Photograph from an automated digital microscope: urine filter membrane, 4× objective. The image covers about 1.5 × 1.1 mm of the membrane.
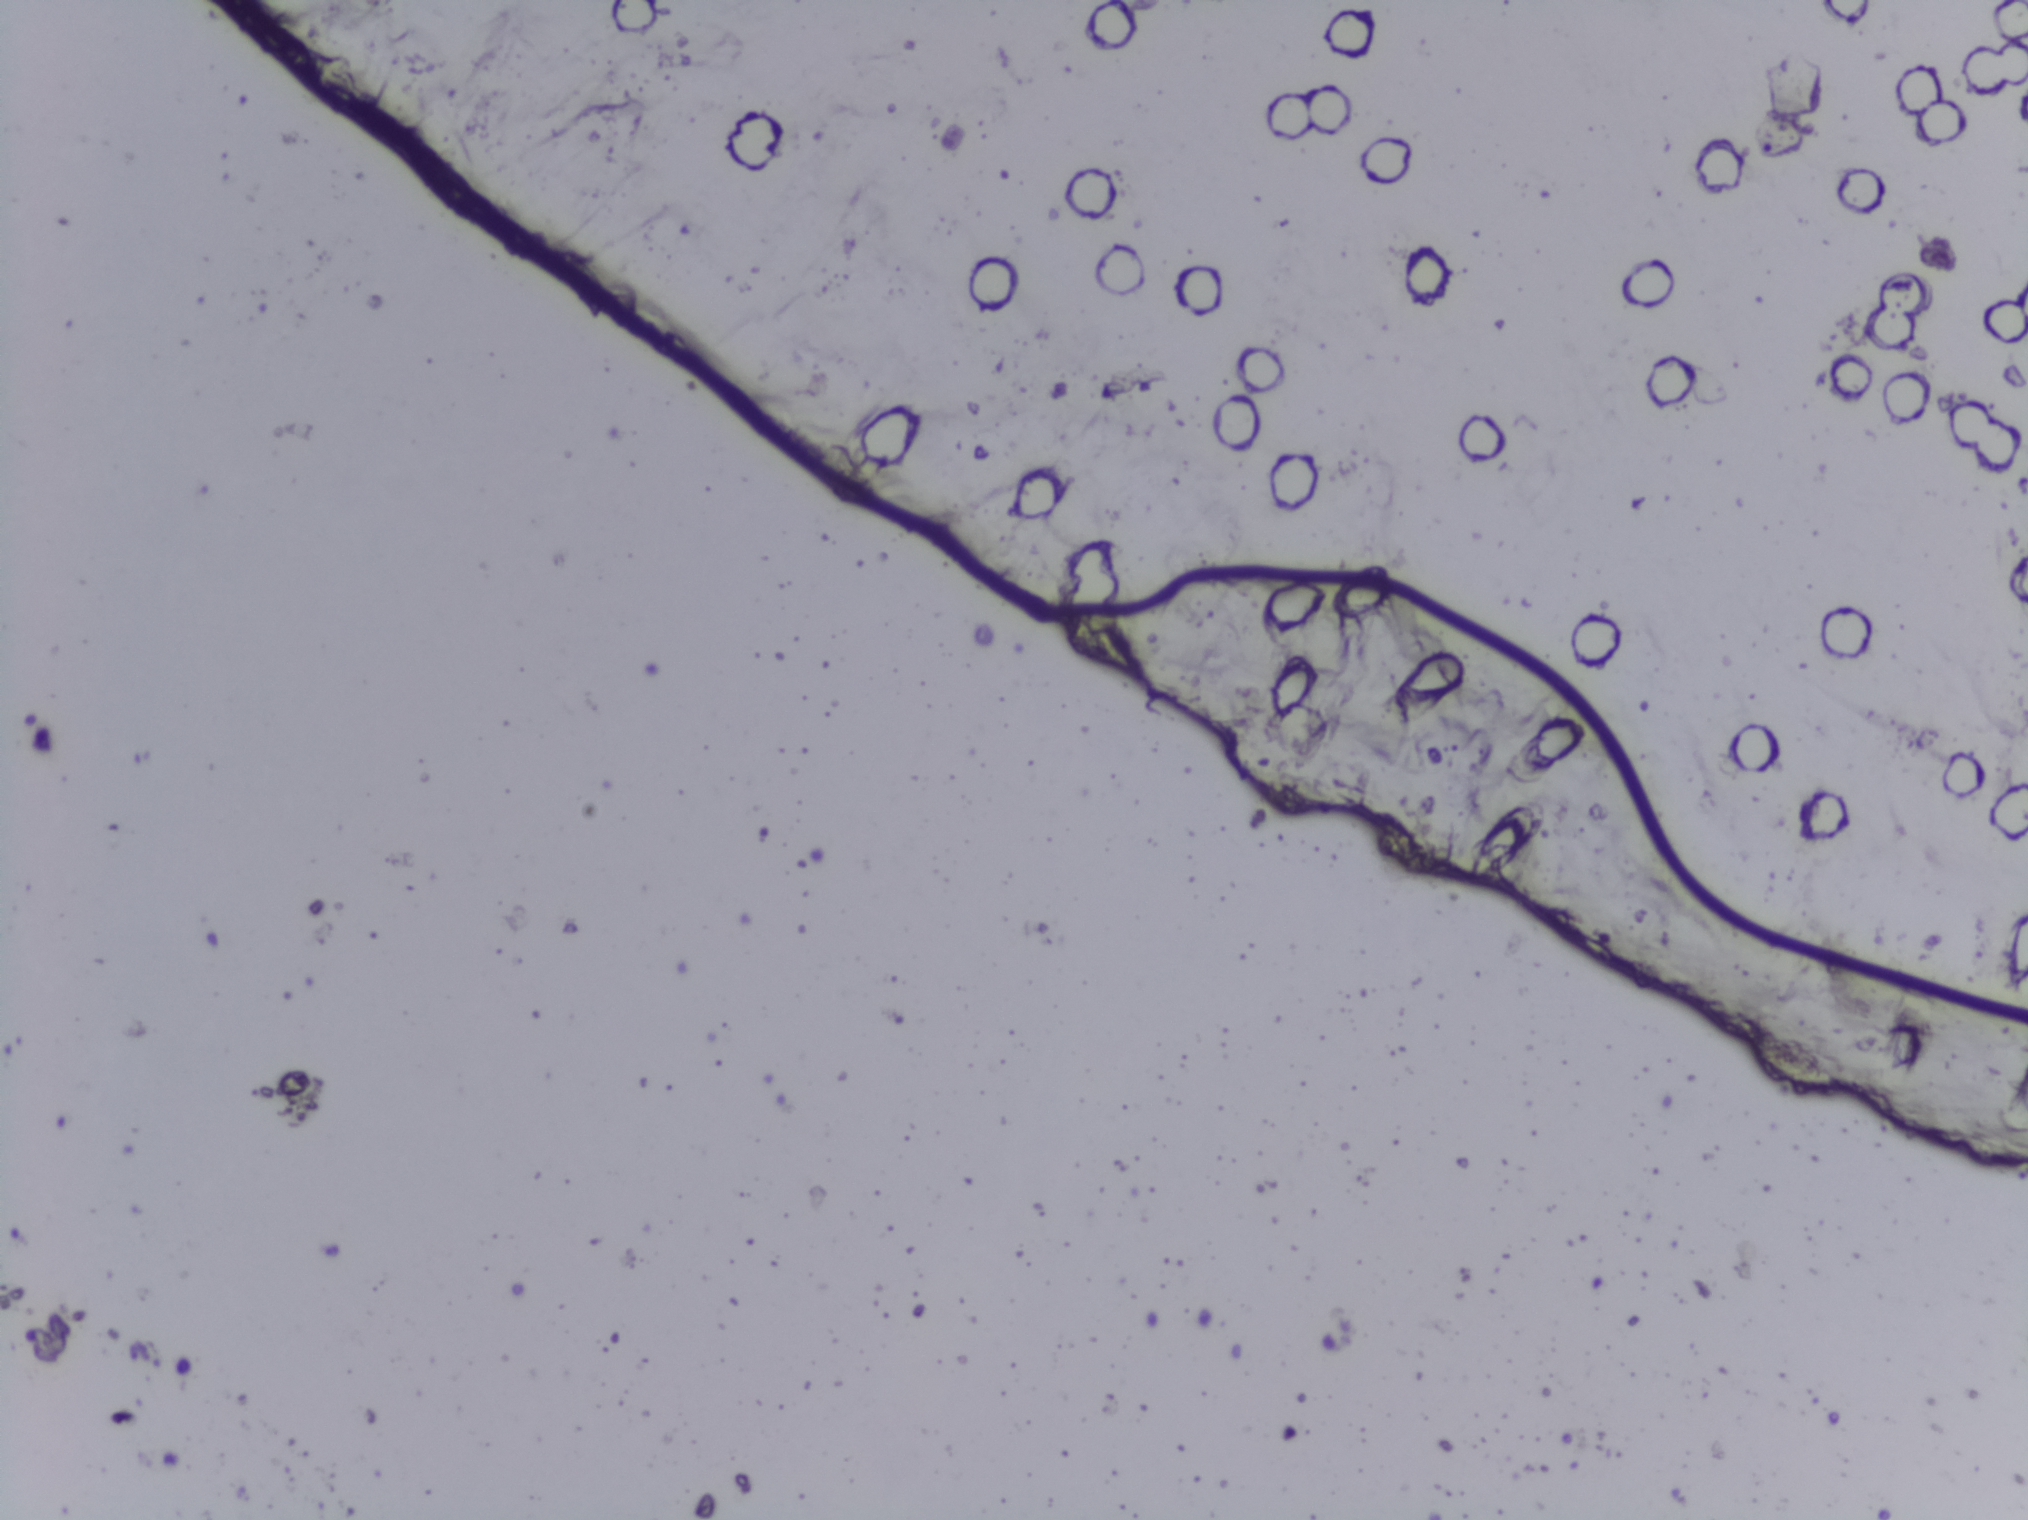
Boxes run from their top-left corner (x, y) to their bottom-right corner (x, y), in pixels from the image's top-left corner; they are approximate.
No area of this image was outlined as a Schistosoma egg.